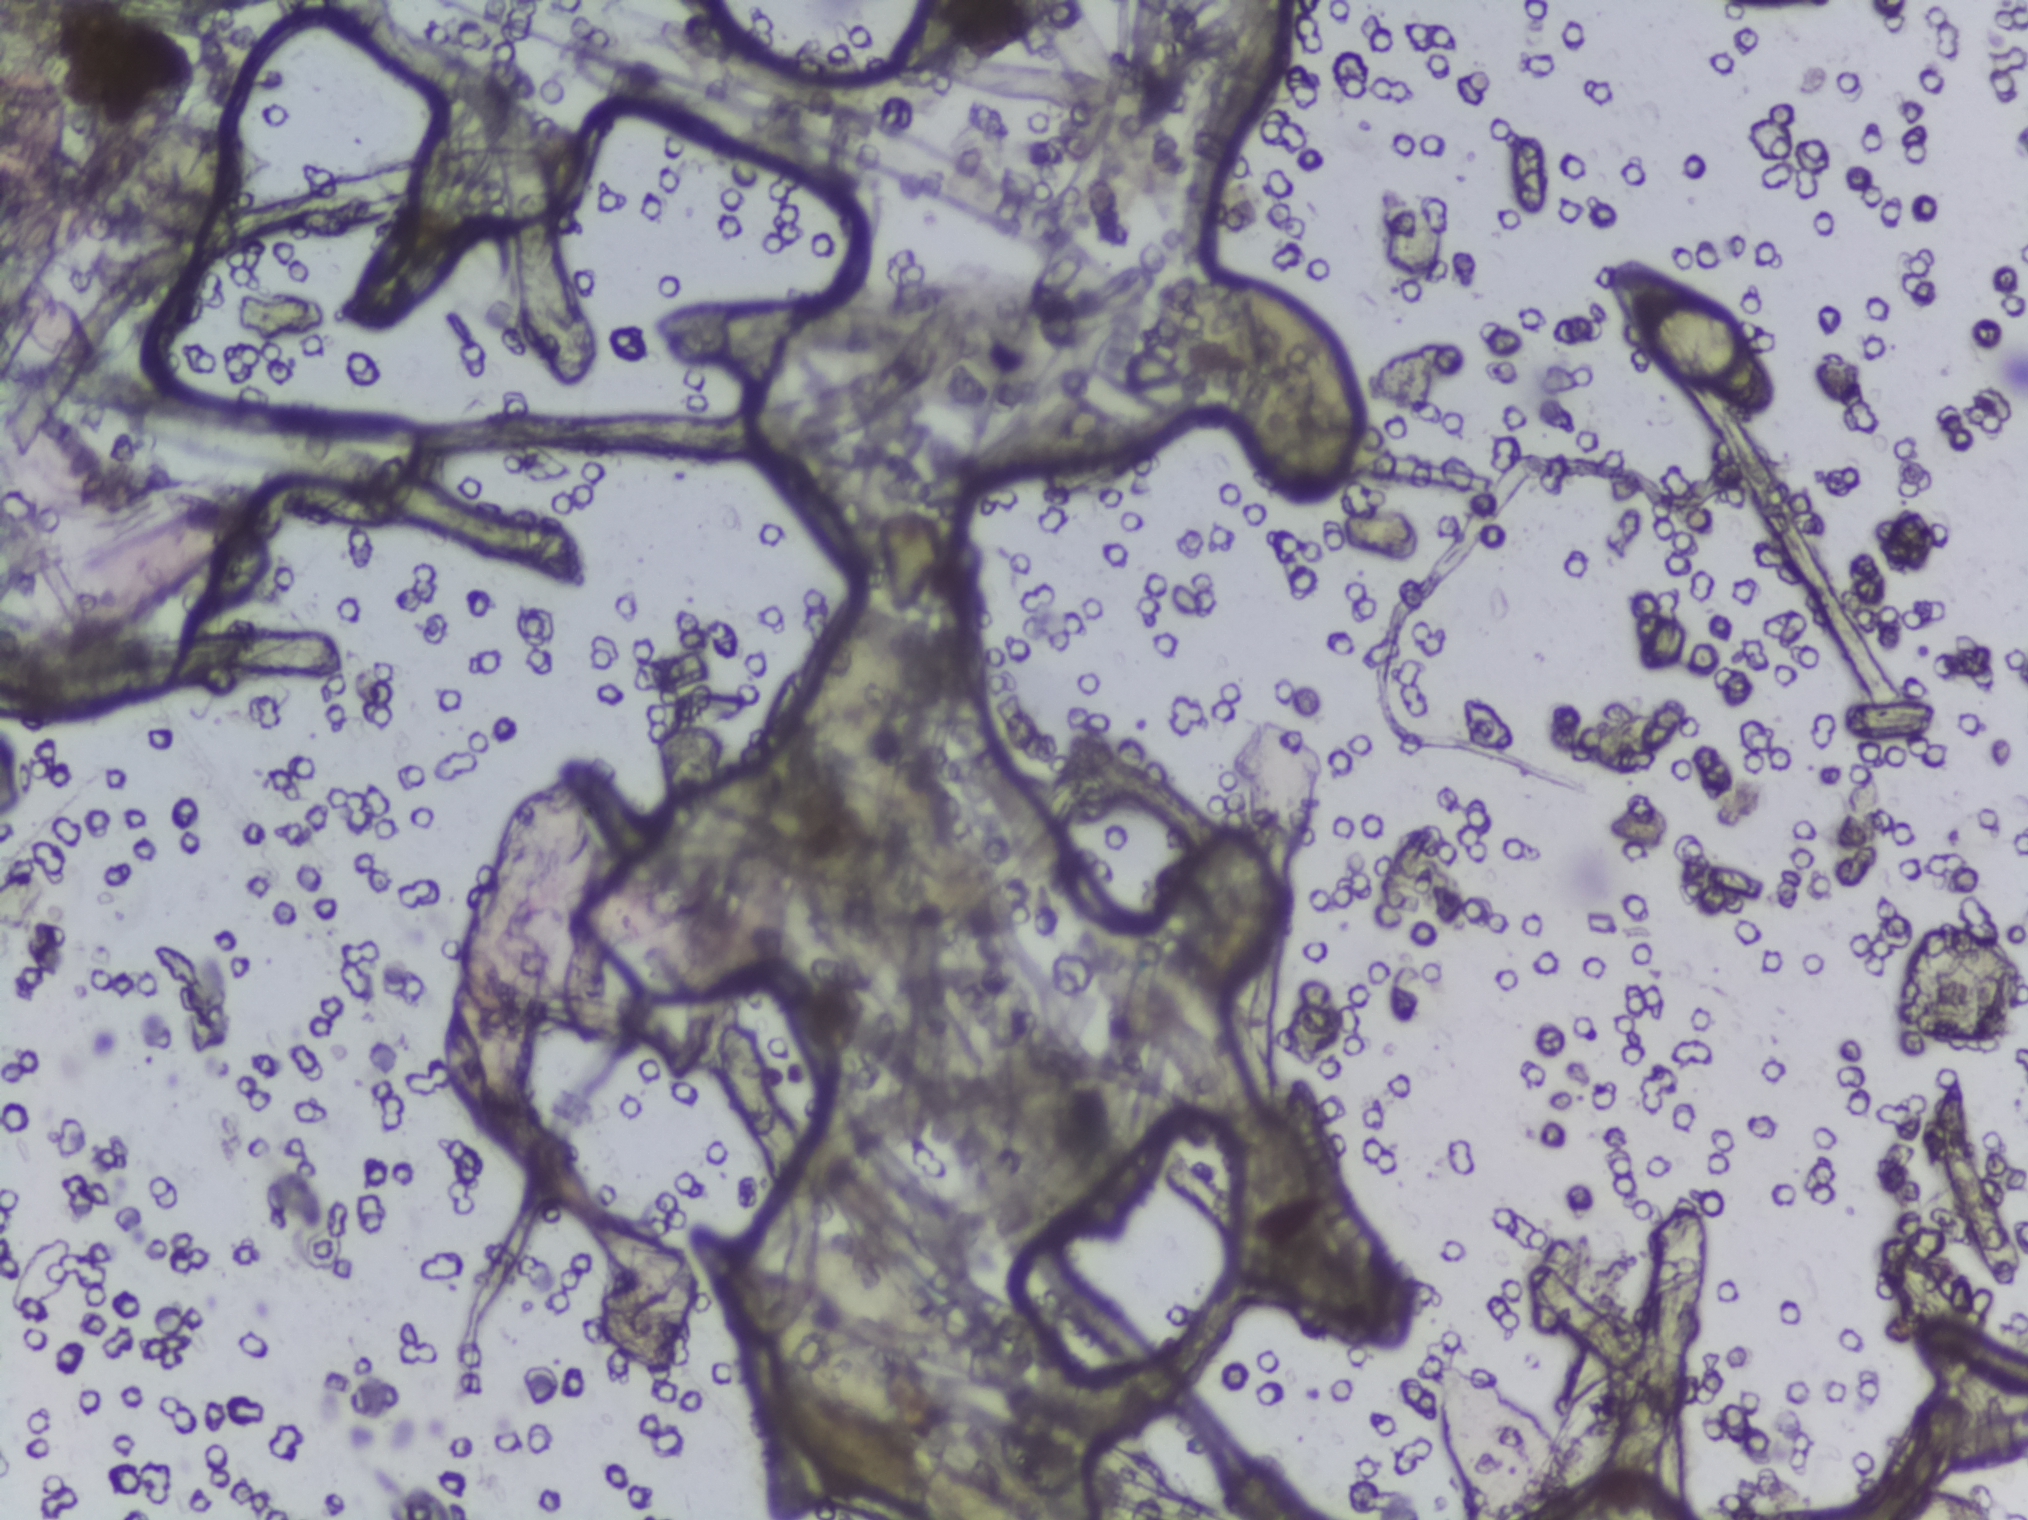
Microscope photograph (4× objective) of a membrane that a urine sample was filtered through.
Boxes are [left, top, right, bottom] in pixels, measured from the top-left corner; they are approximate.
Schistosoma egg areas, outlined: [77, 118, 280, 229]; [747, 1231, 952, 1430]; [1242, 283, 1366, 426]; [1617, 267, 1772, 416]. Eggs that touch can end up inside the same outlined area.